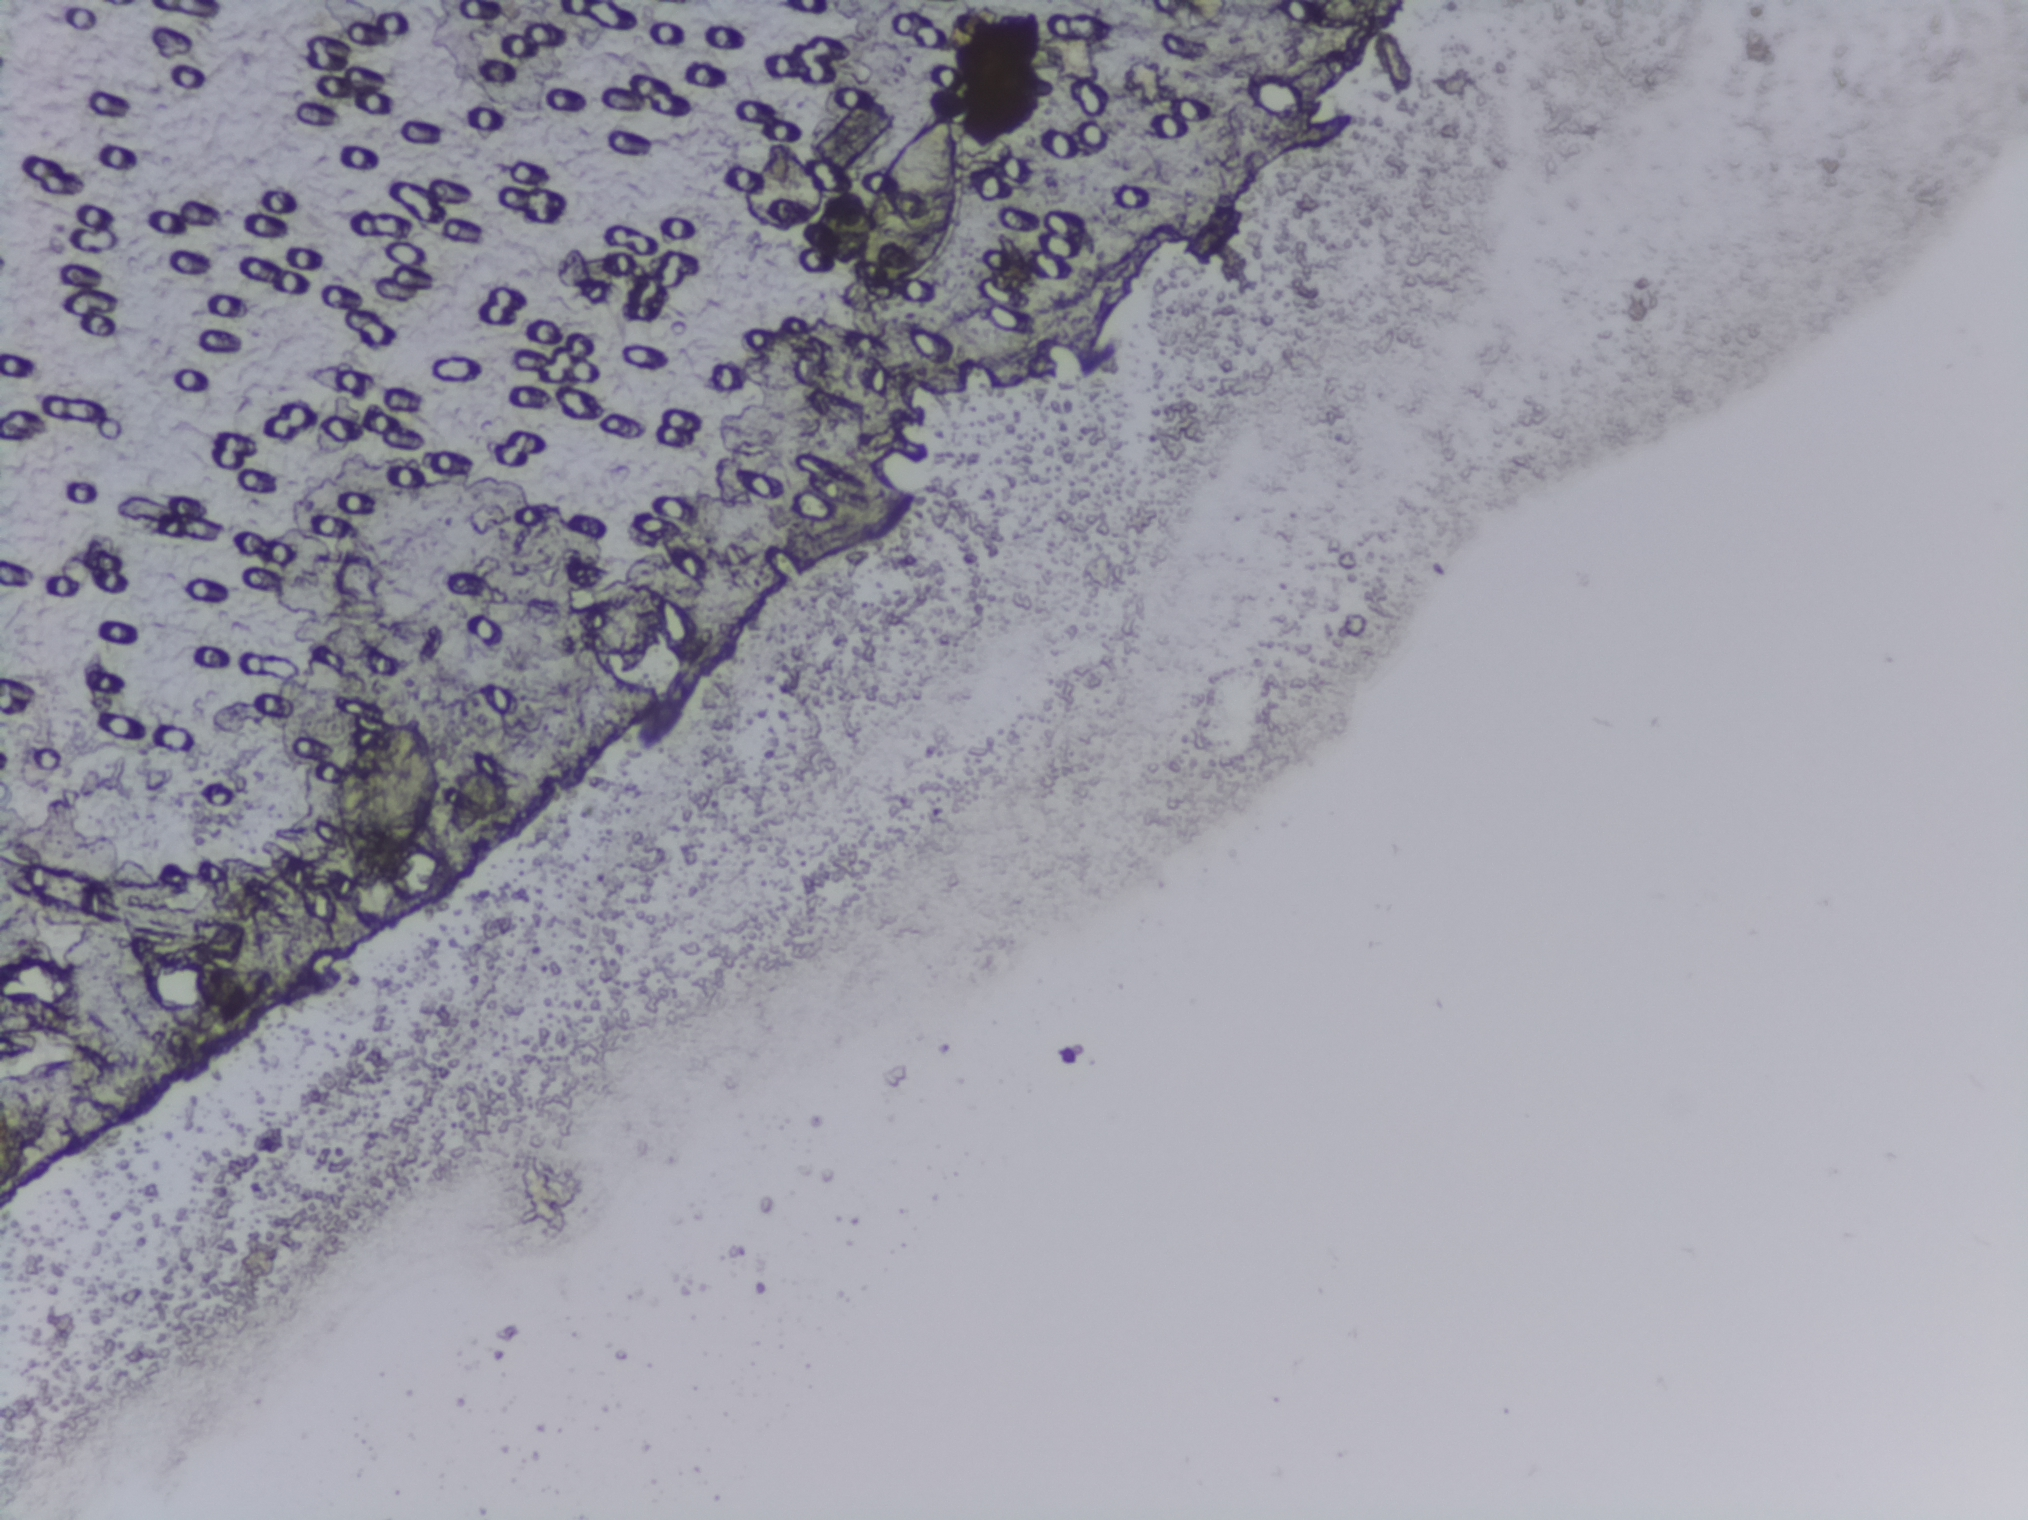
Urine filtration membrane under a 4× objective, photographed by an automated digital microscope. The image covers about 1.5 × 1.1 mm of the membrane.
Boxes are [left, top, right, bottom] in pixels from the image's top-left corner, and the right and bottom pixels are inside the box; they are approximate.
{"schistosoma_egg_areas_xyxy_px": [[329, 717, 452, 890], [830, 99, 968, 317]]}
About 1.3% of the image's pixels are marked (the marked pixels themselves, not the boxes around them). Eggs that touch can end up inside the same outlined area. Any one outlined egg may, rarely, be S. mansoni rather than S. haematobium.